One field of view of a urine filter membrane, 4× objective, 2028 × 1520 pixels.
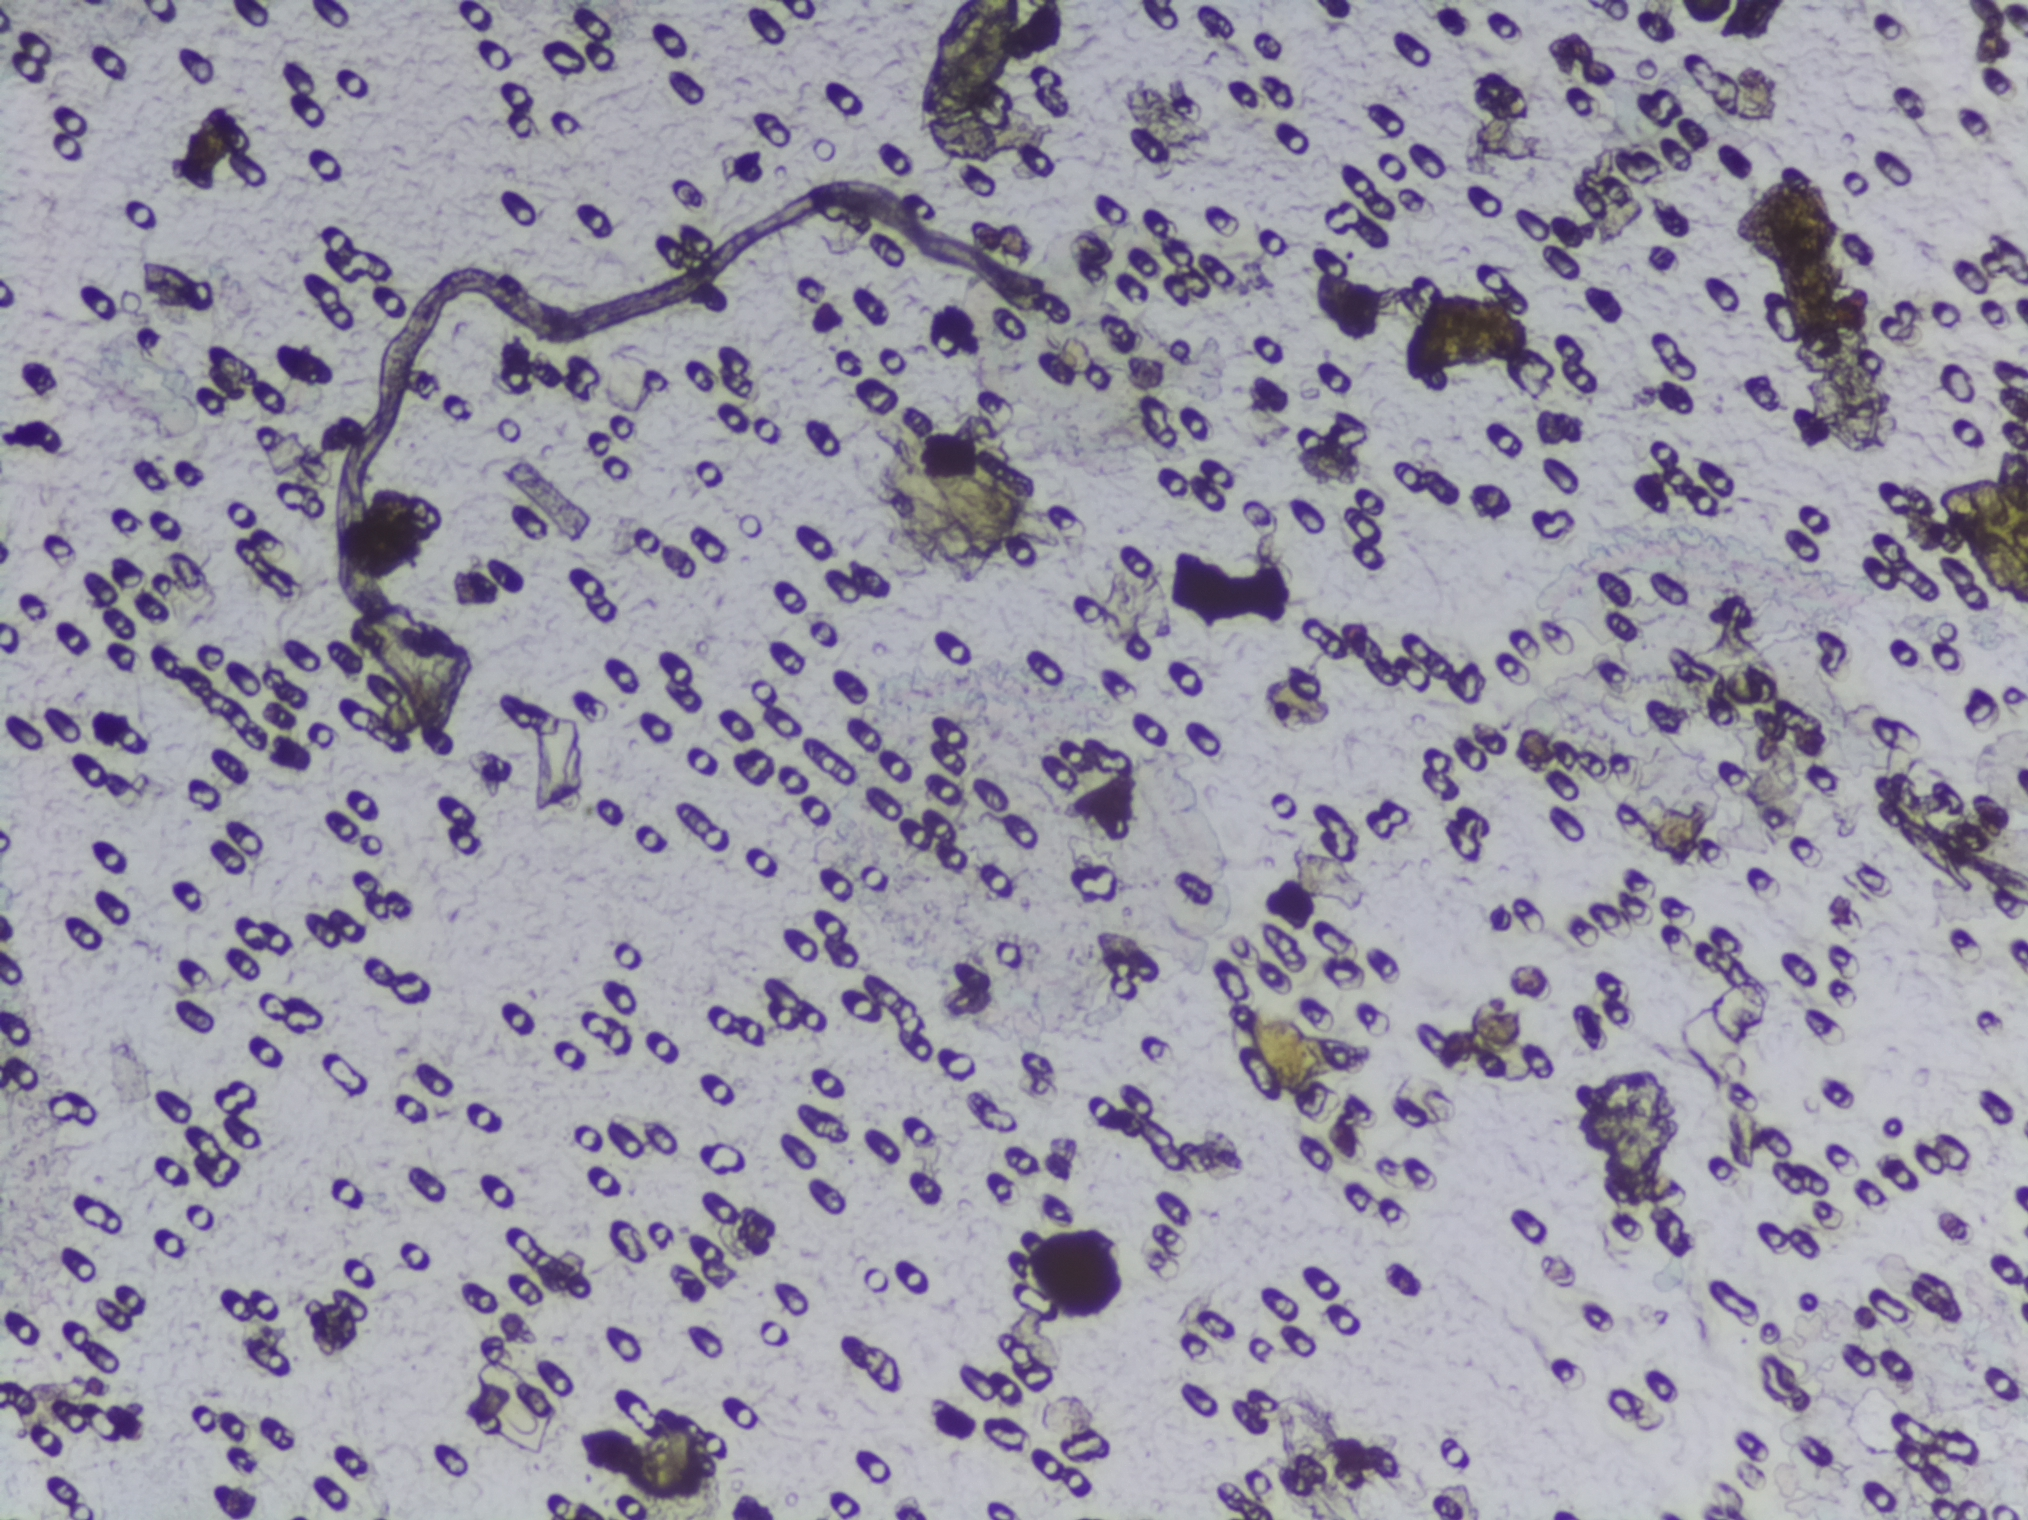
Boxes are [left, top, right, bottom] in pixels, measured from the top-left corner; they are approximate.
Schistosoma eggs, outlined areas: [895, 0, 1054, 150] (reaching the top edge of the frame). The marked pixels themselves, not the box around them, cover about 0.6% of the image. An outlined area can hold more than one egg.